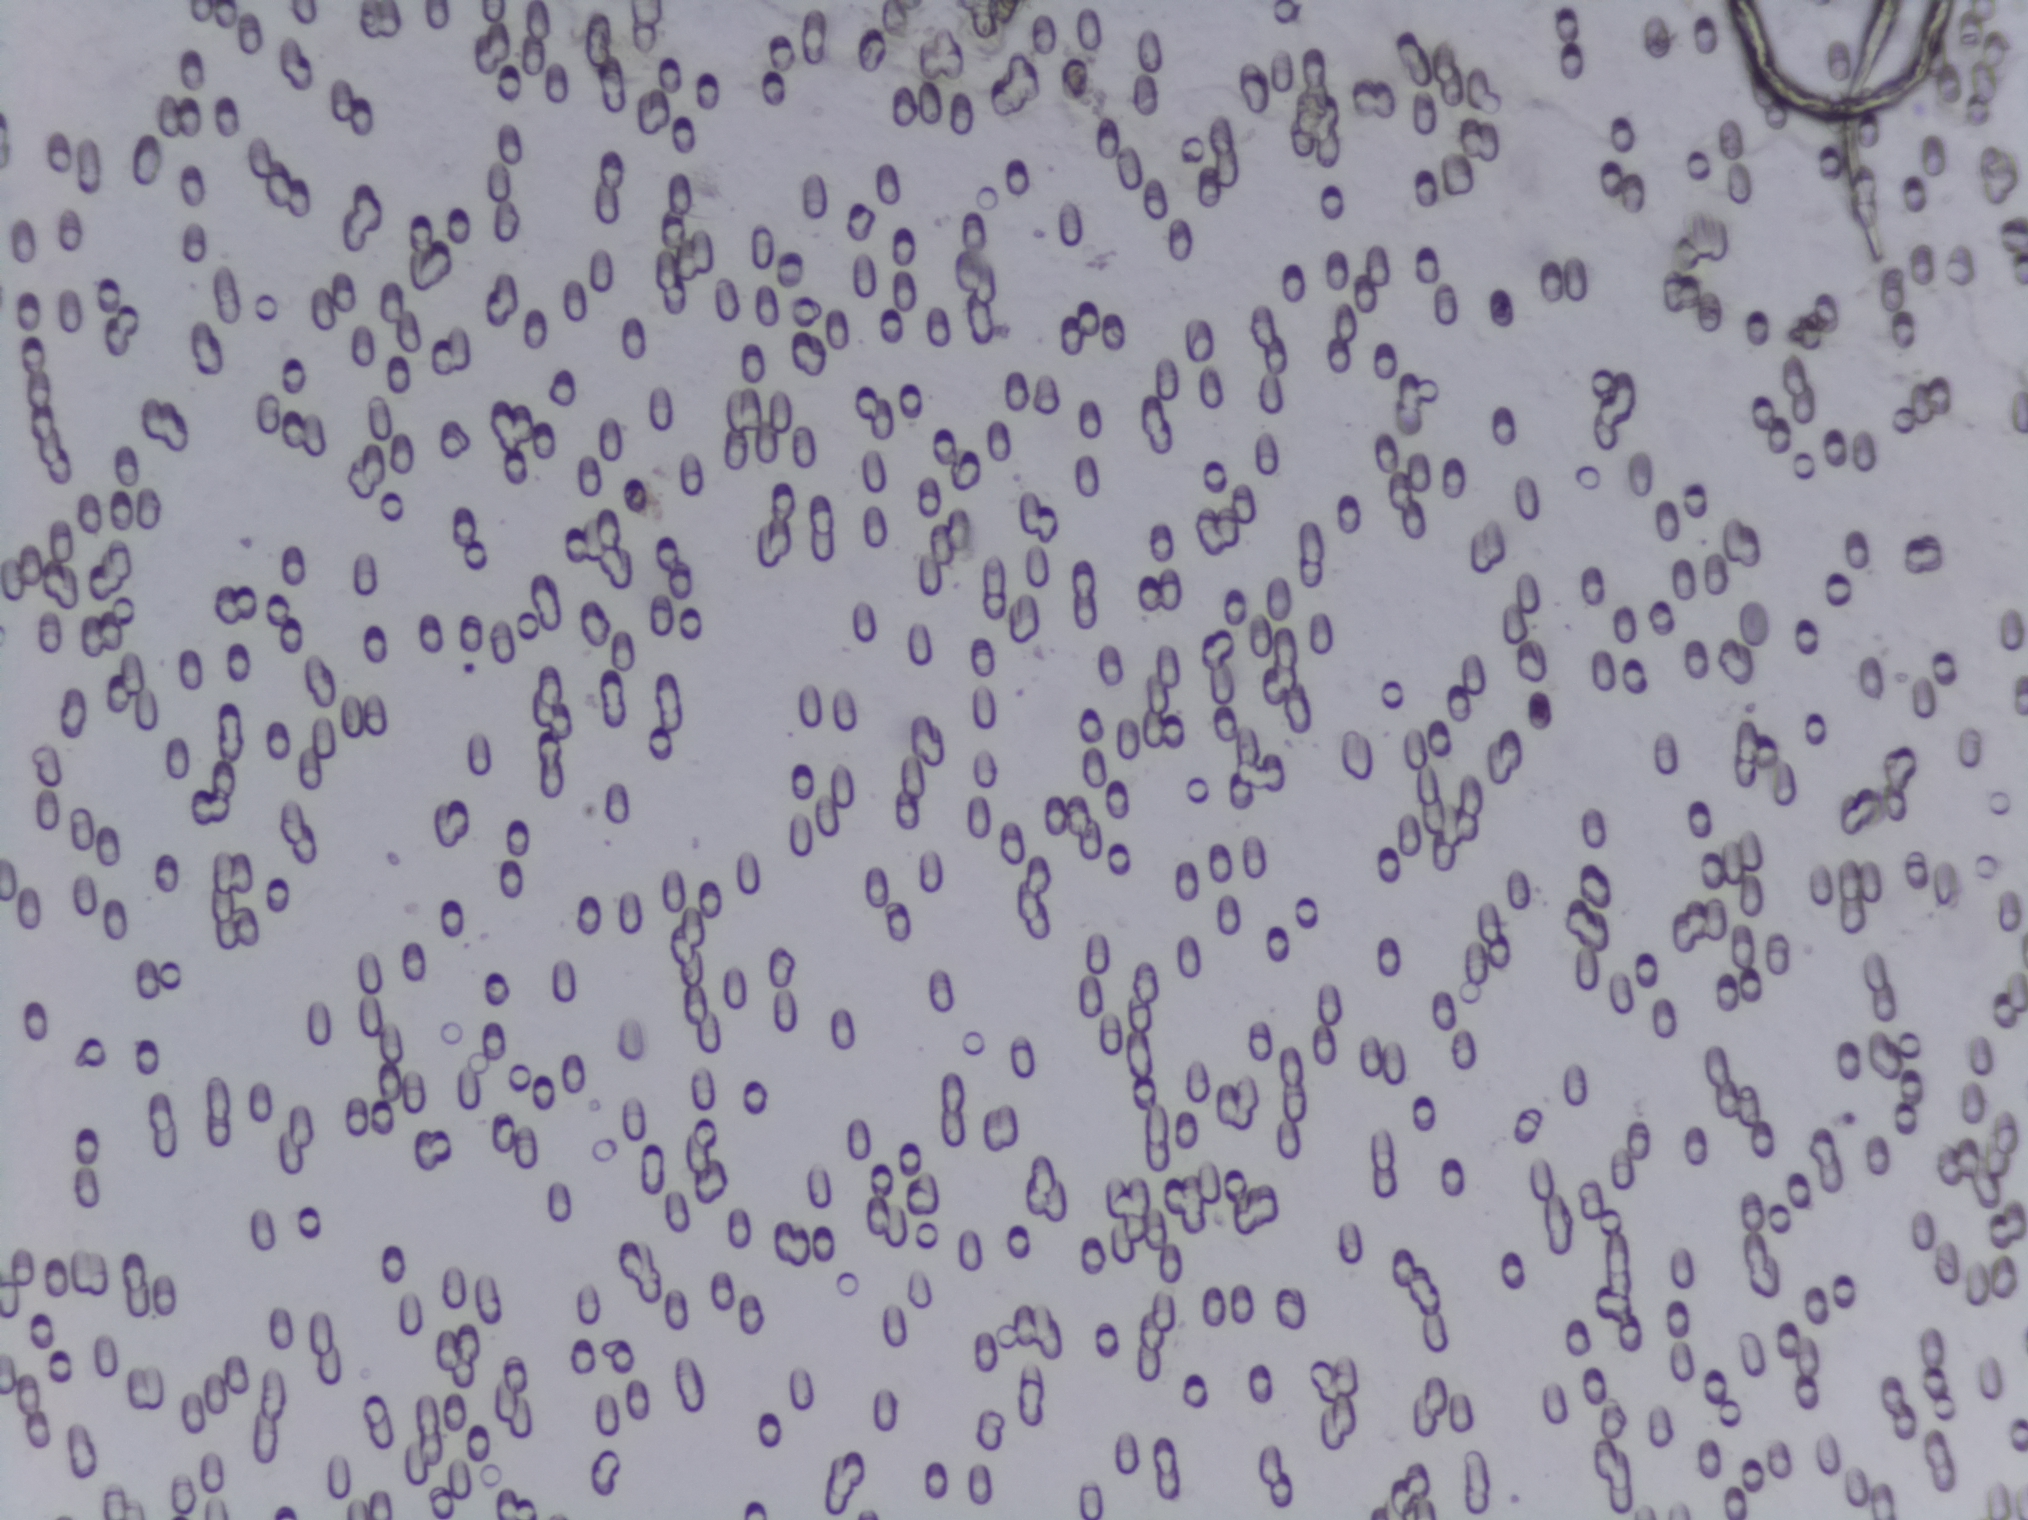
Photograph from an automated digital microscope: urine filter membrane, 4× objective. Field of view: about 1.5 mm wide and 1.1 mm high.
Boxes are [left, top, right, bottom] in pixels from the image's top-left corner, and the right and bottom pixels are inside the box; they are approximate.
The expert annotation marks no Schistosoma egg in this field of view.